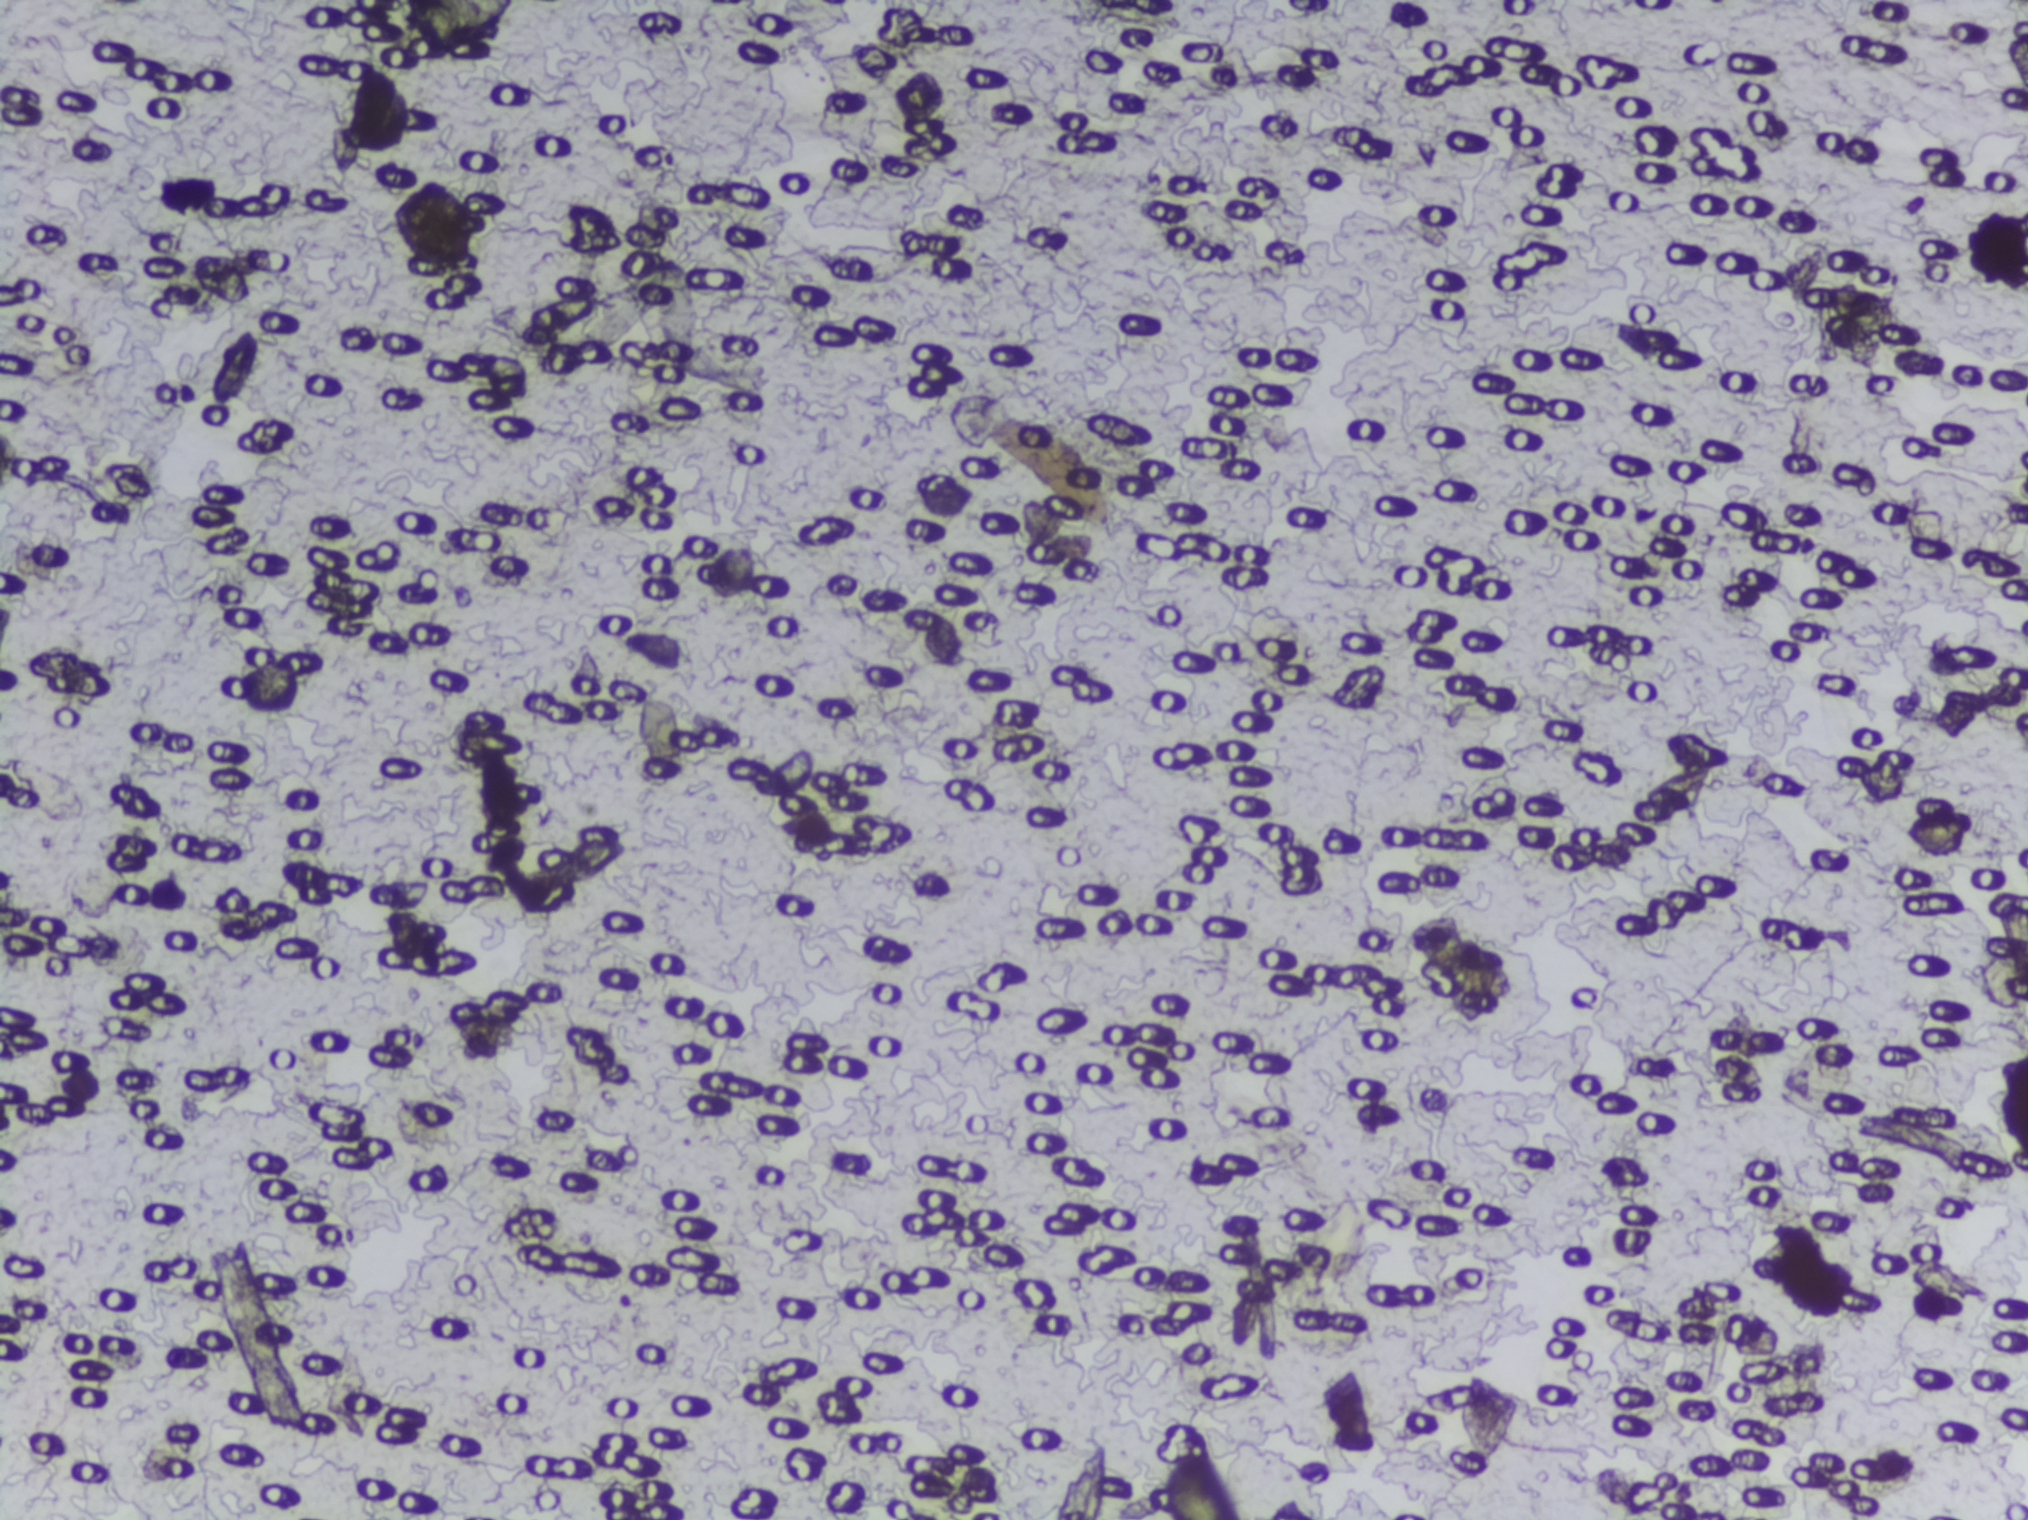
Microscope photograph (4× objective) of a membrane that a urine sample was filtered through.
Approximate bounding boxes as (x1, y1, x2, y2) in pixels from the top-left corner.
Schistosoma egg areas, outlined: (395, 0, 524, 67) (reaching the top edge of the frame). Eggs that touch can end up inside the same outlined area.